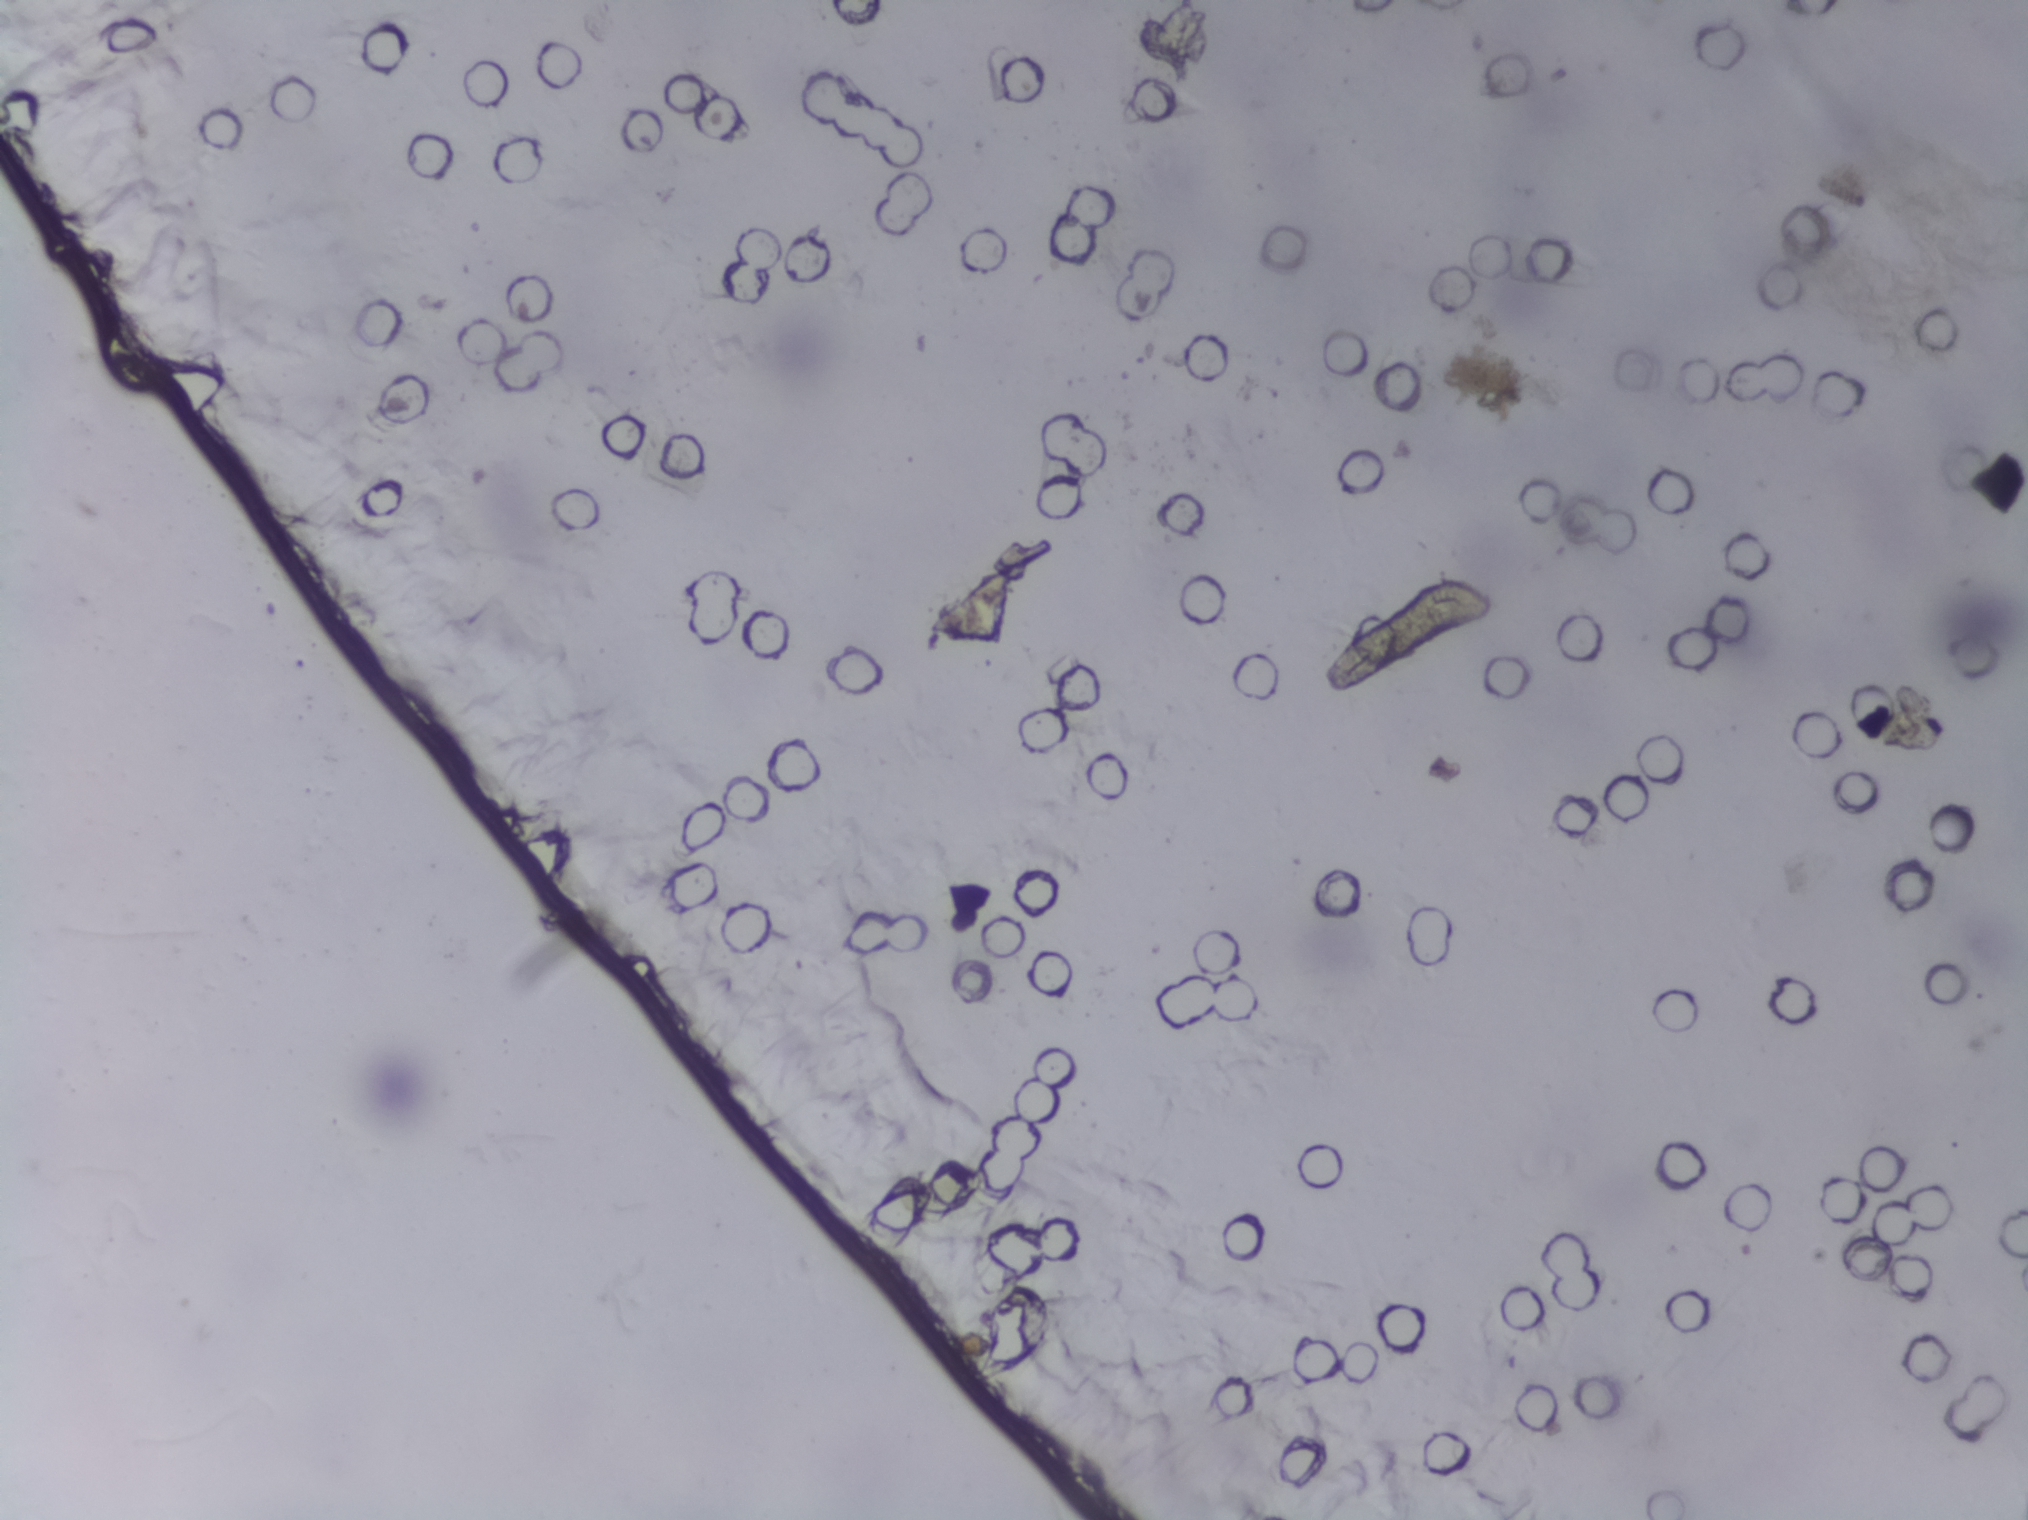
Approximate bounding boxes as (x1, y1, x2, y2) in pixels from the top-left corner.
No area of this image was outlined as a Schistosoma egg.
Microscope photograph (4× objective) of a membrane that a urine sample was filtered through.